Urine filtration membrane under a 4× objective, photographed by an automated digital microscope. The image covers about 1.5 × 1.1 mm of the membrane.
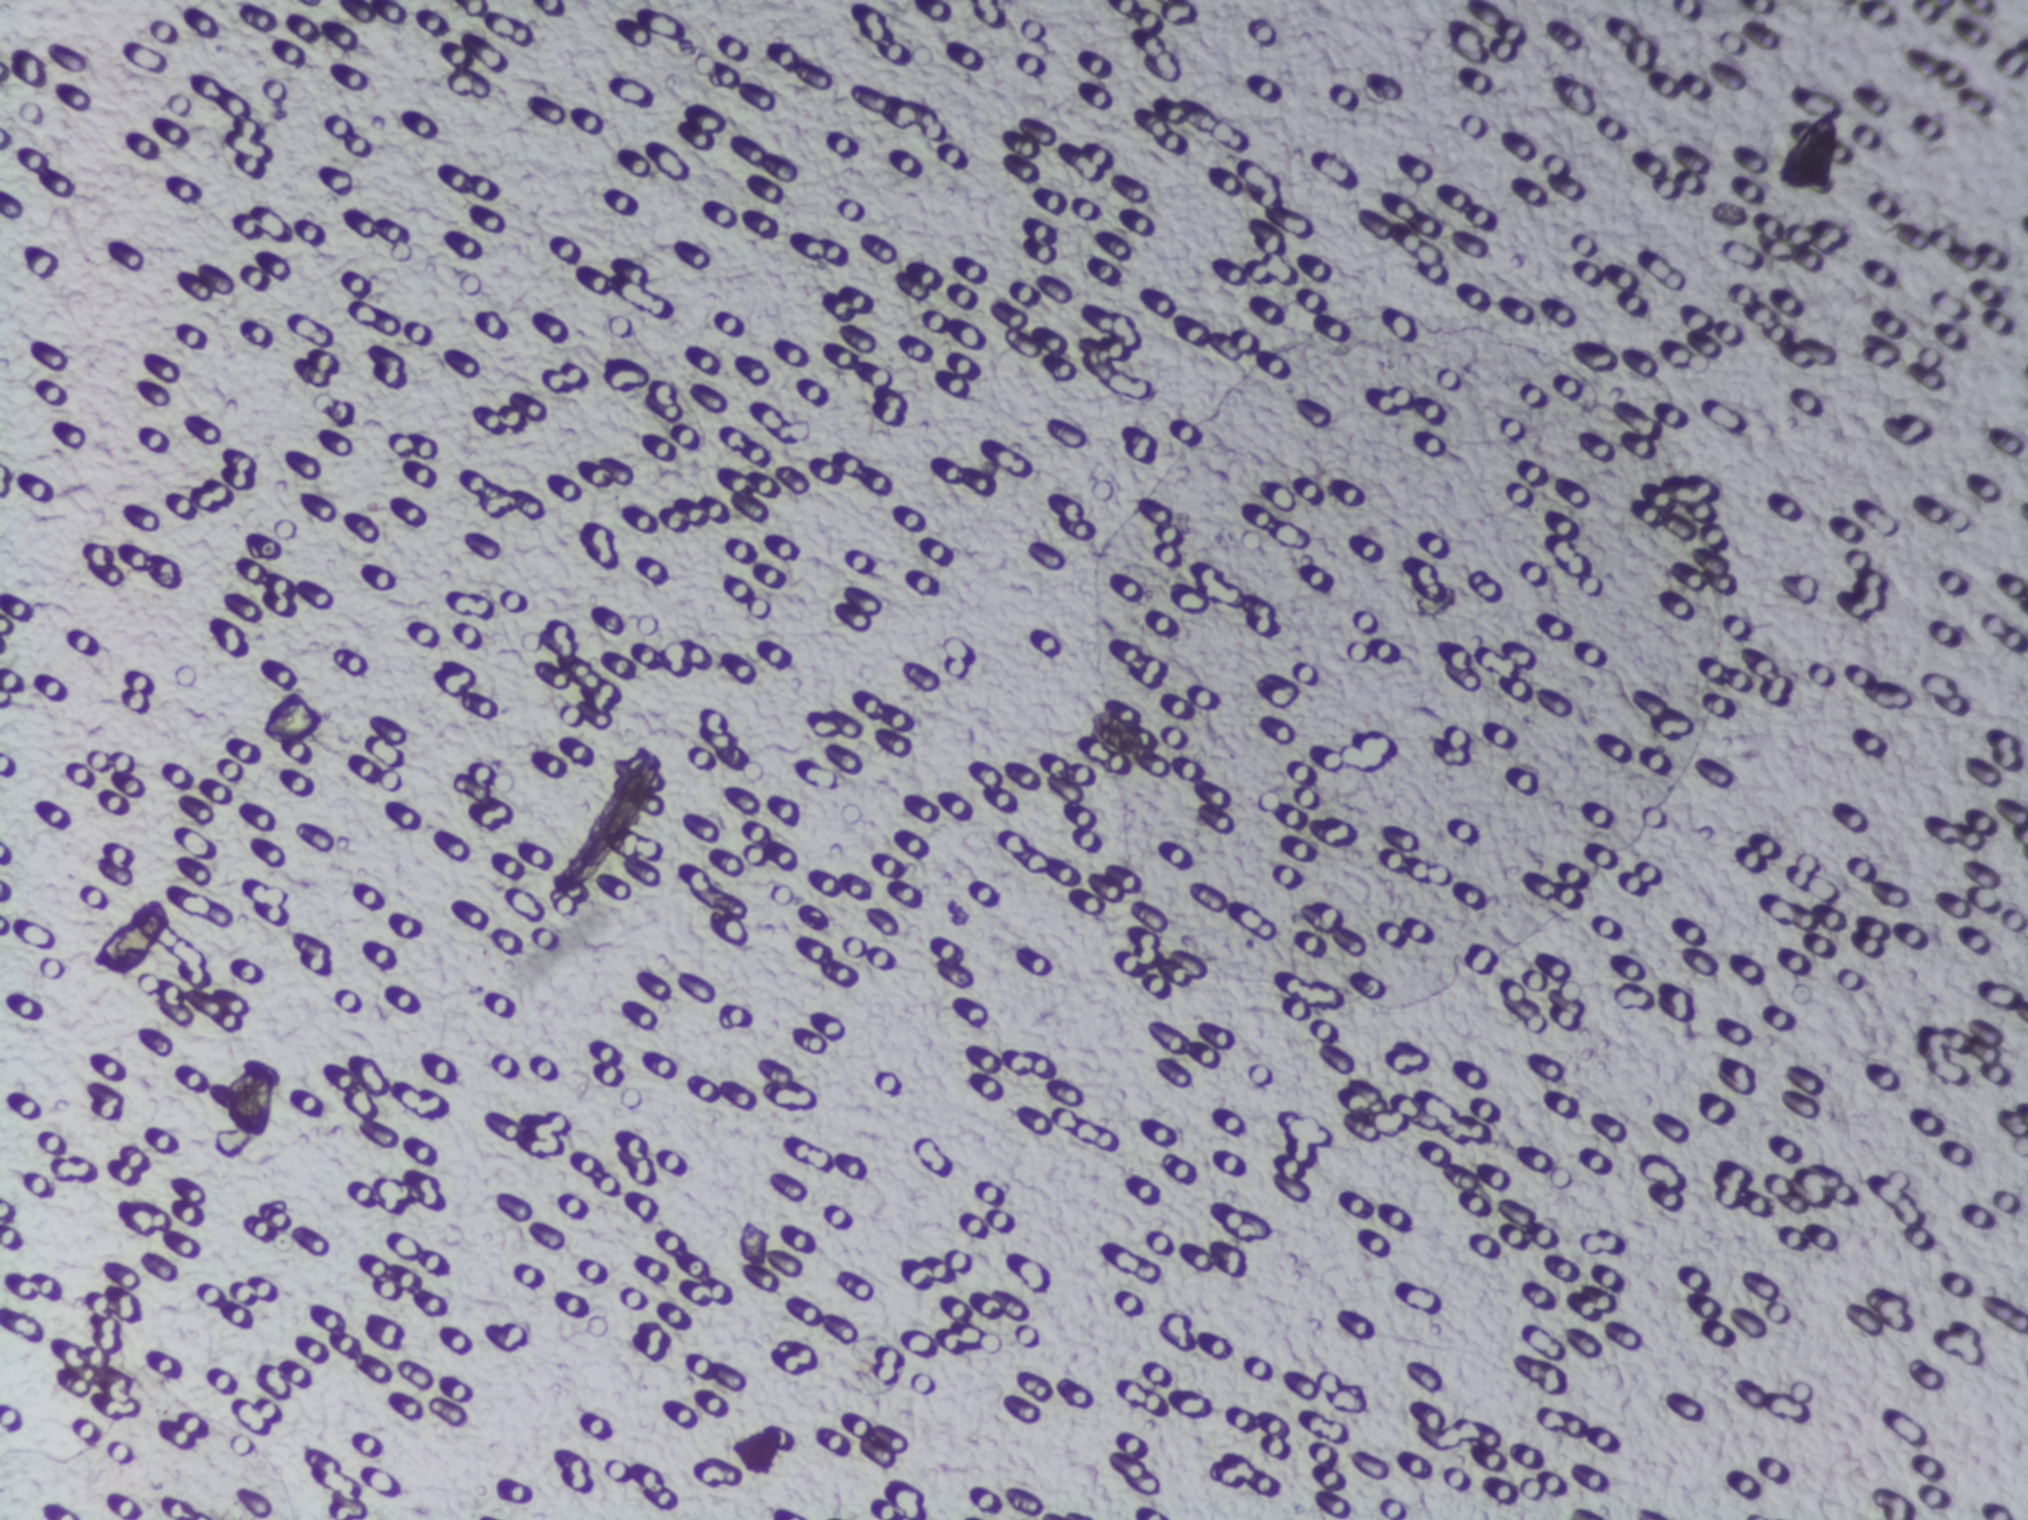
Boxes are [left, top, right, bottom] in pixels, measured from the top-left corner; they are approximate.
Schistosoma eggs are outlined in the expert annotation at [224, 1065, 275, 1140] and [1775, 105, 1840, 192]. An outlined area can hold more than one egg.